Urine filtration membrane under a 4× objective, photographed by an automated digital microscope. The image covers about 1.5 × 1.1 mm of the membrane.
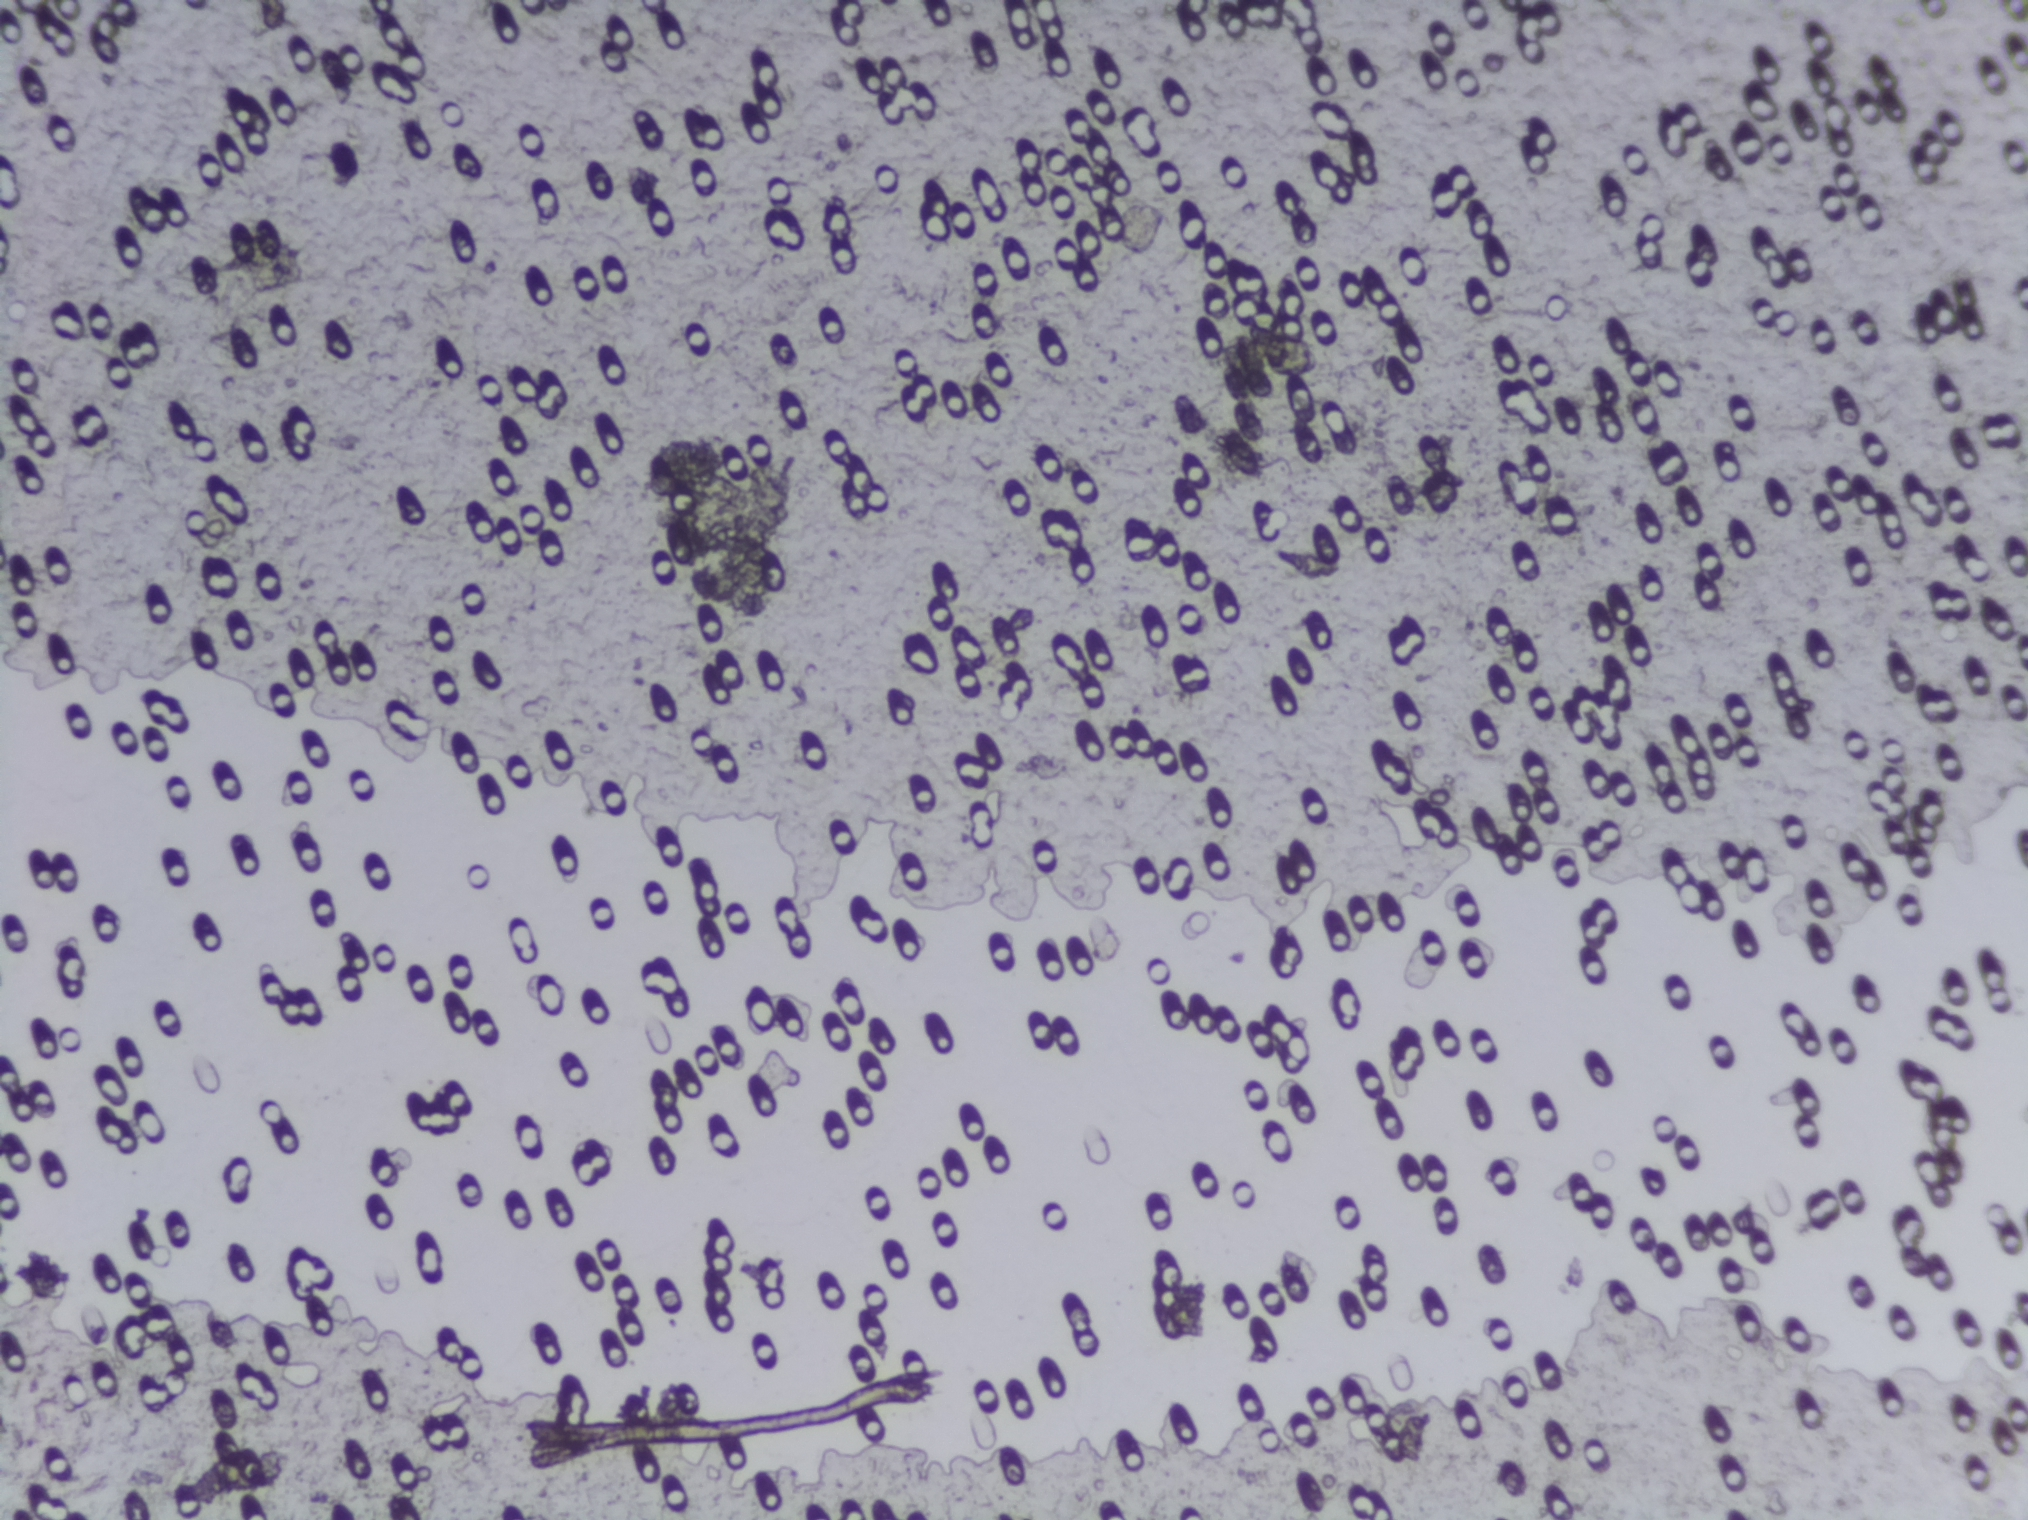
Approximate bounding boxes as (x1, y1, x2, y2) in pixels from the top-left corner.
Schistosoma eggs: none outlined.